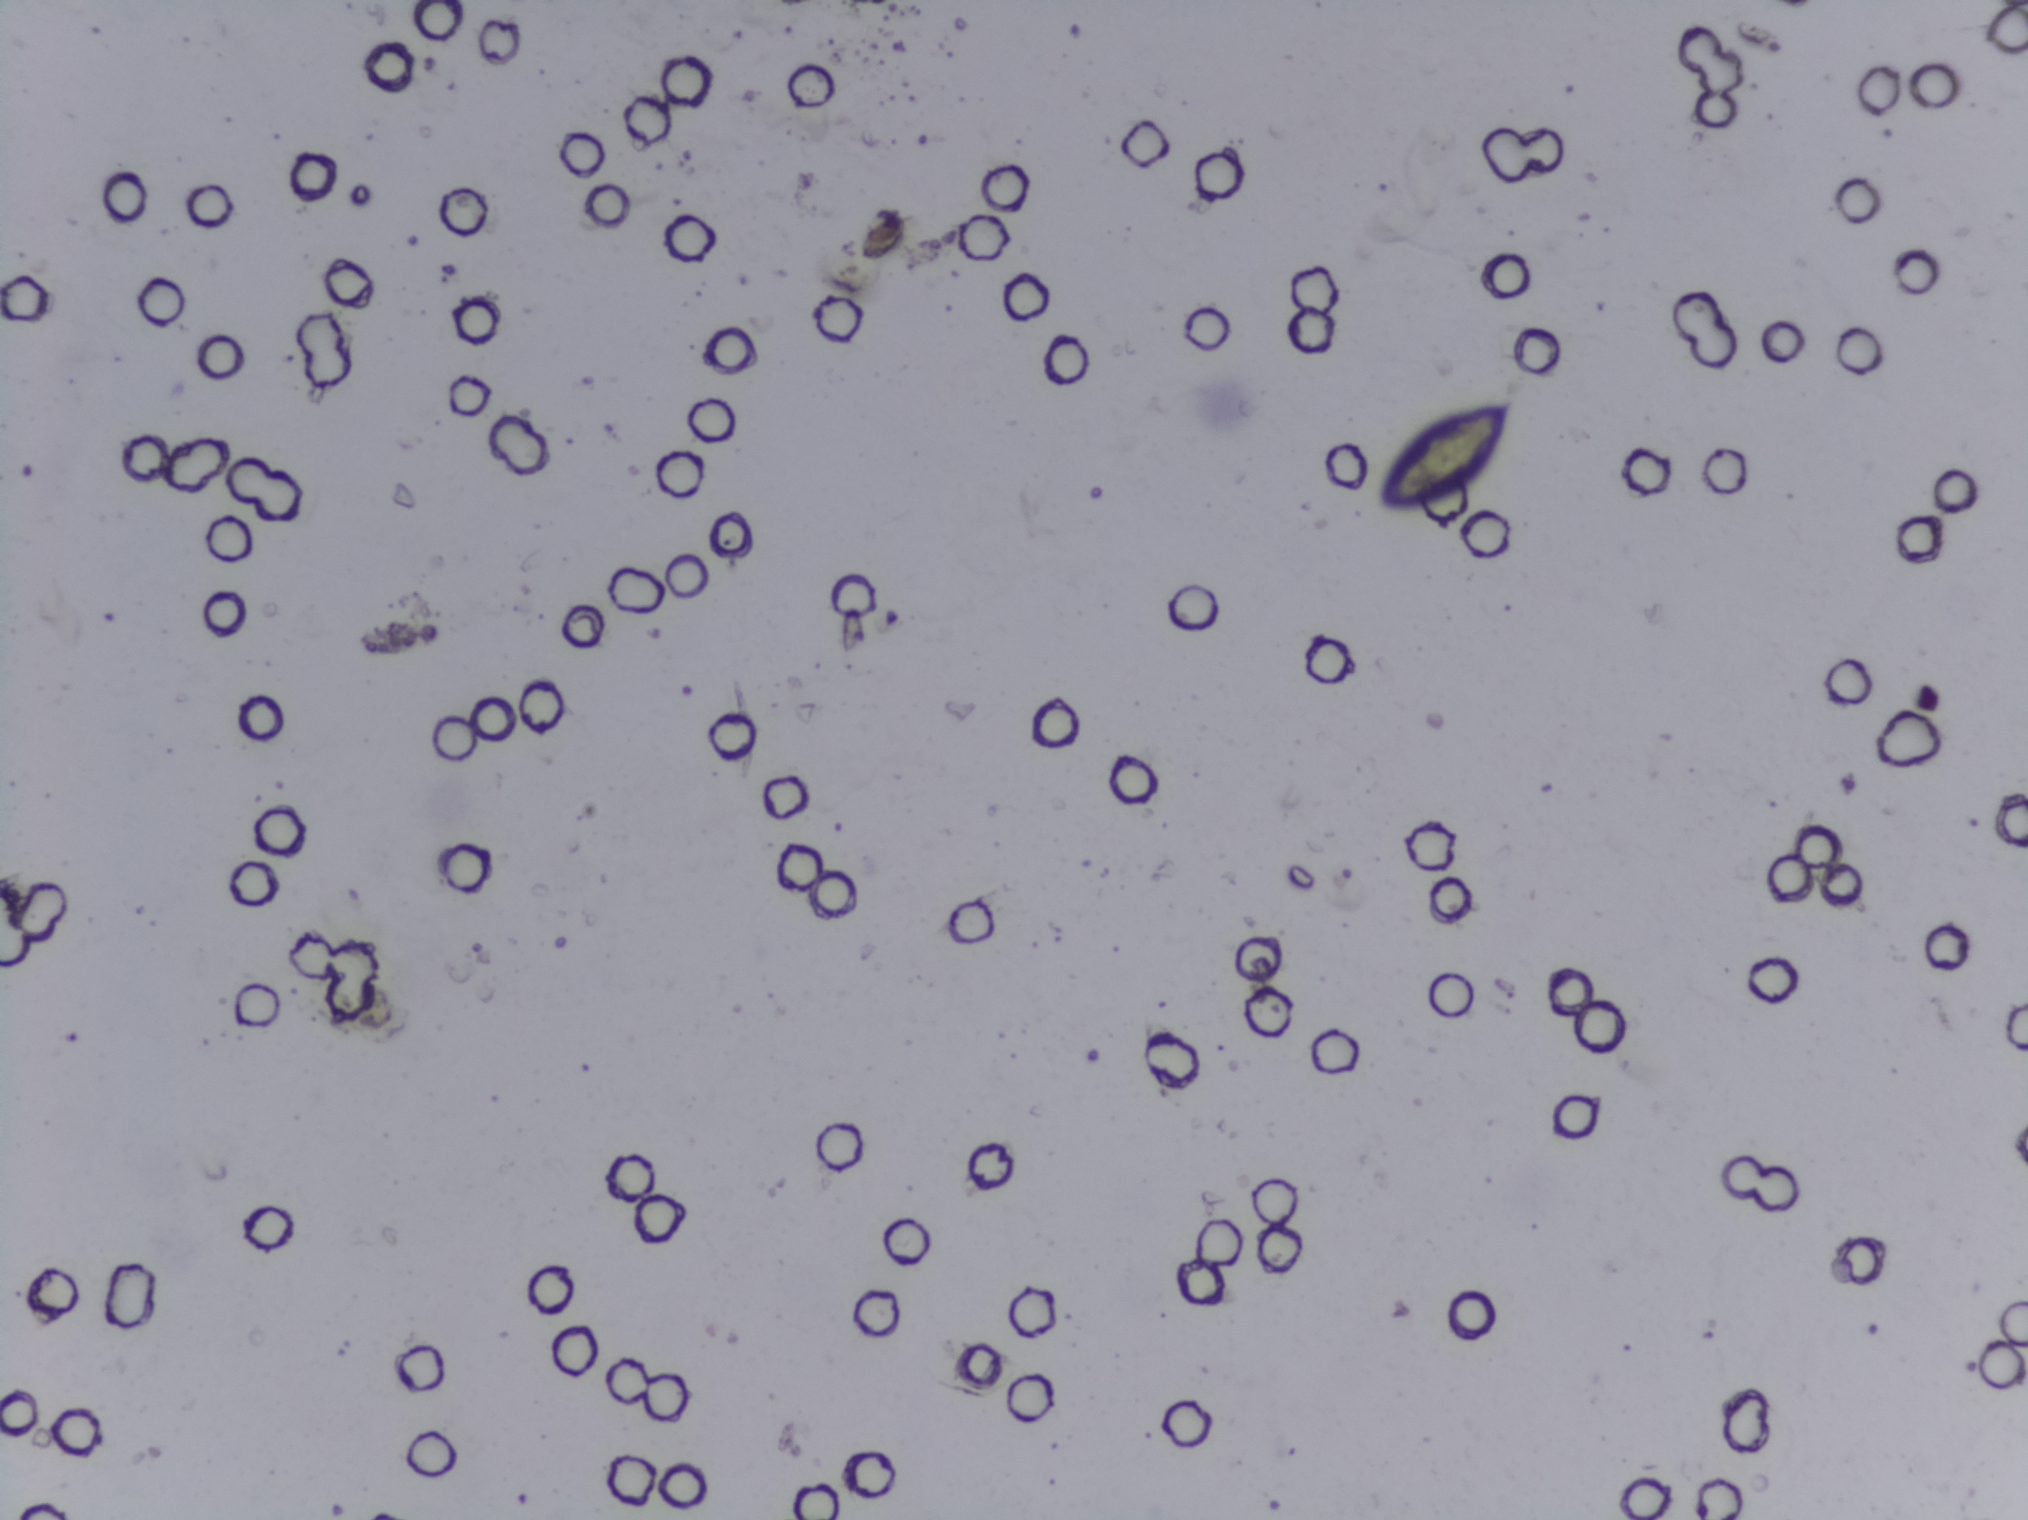
Urine filter membrane photographed through a 4× microscope objective.
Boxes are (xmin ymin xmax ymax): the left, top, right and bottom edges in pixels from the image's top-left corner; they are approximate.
Areas outlined as Schistosoma eggs: (xmin=1356 ymin=383 xmax=1540 ymax=518). About 0.5% of the image's pixels are marked (the marked pixels themselves, not the box around them). A single outlined area may contain several eggs. A marked egg may occasionally be S. mansoni rather than S. haematobium.